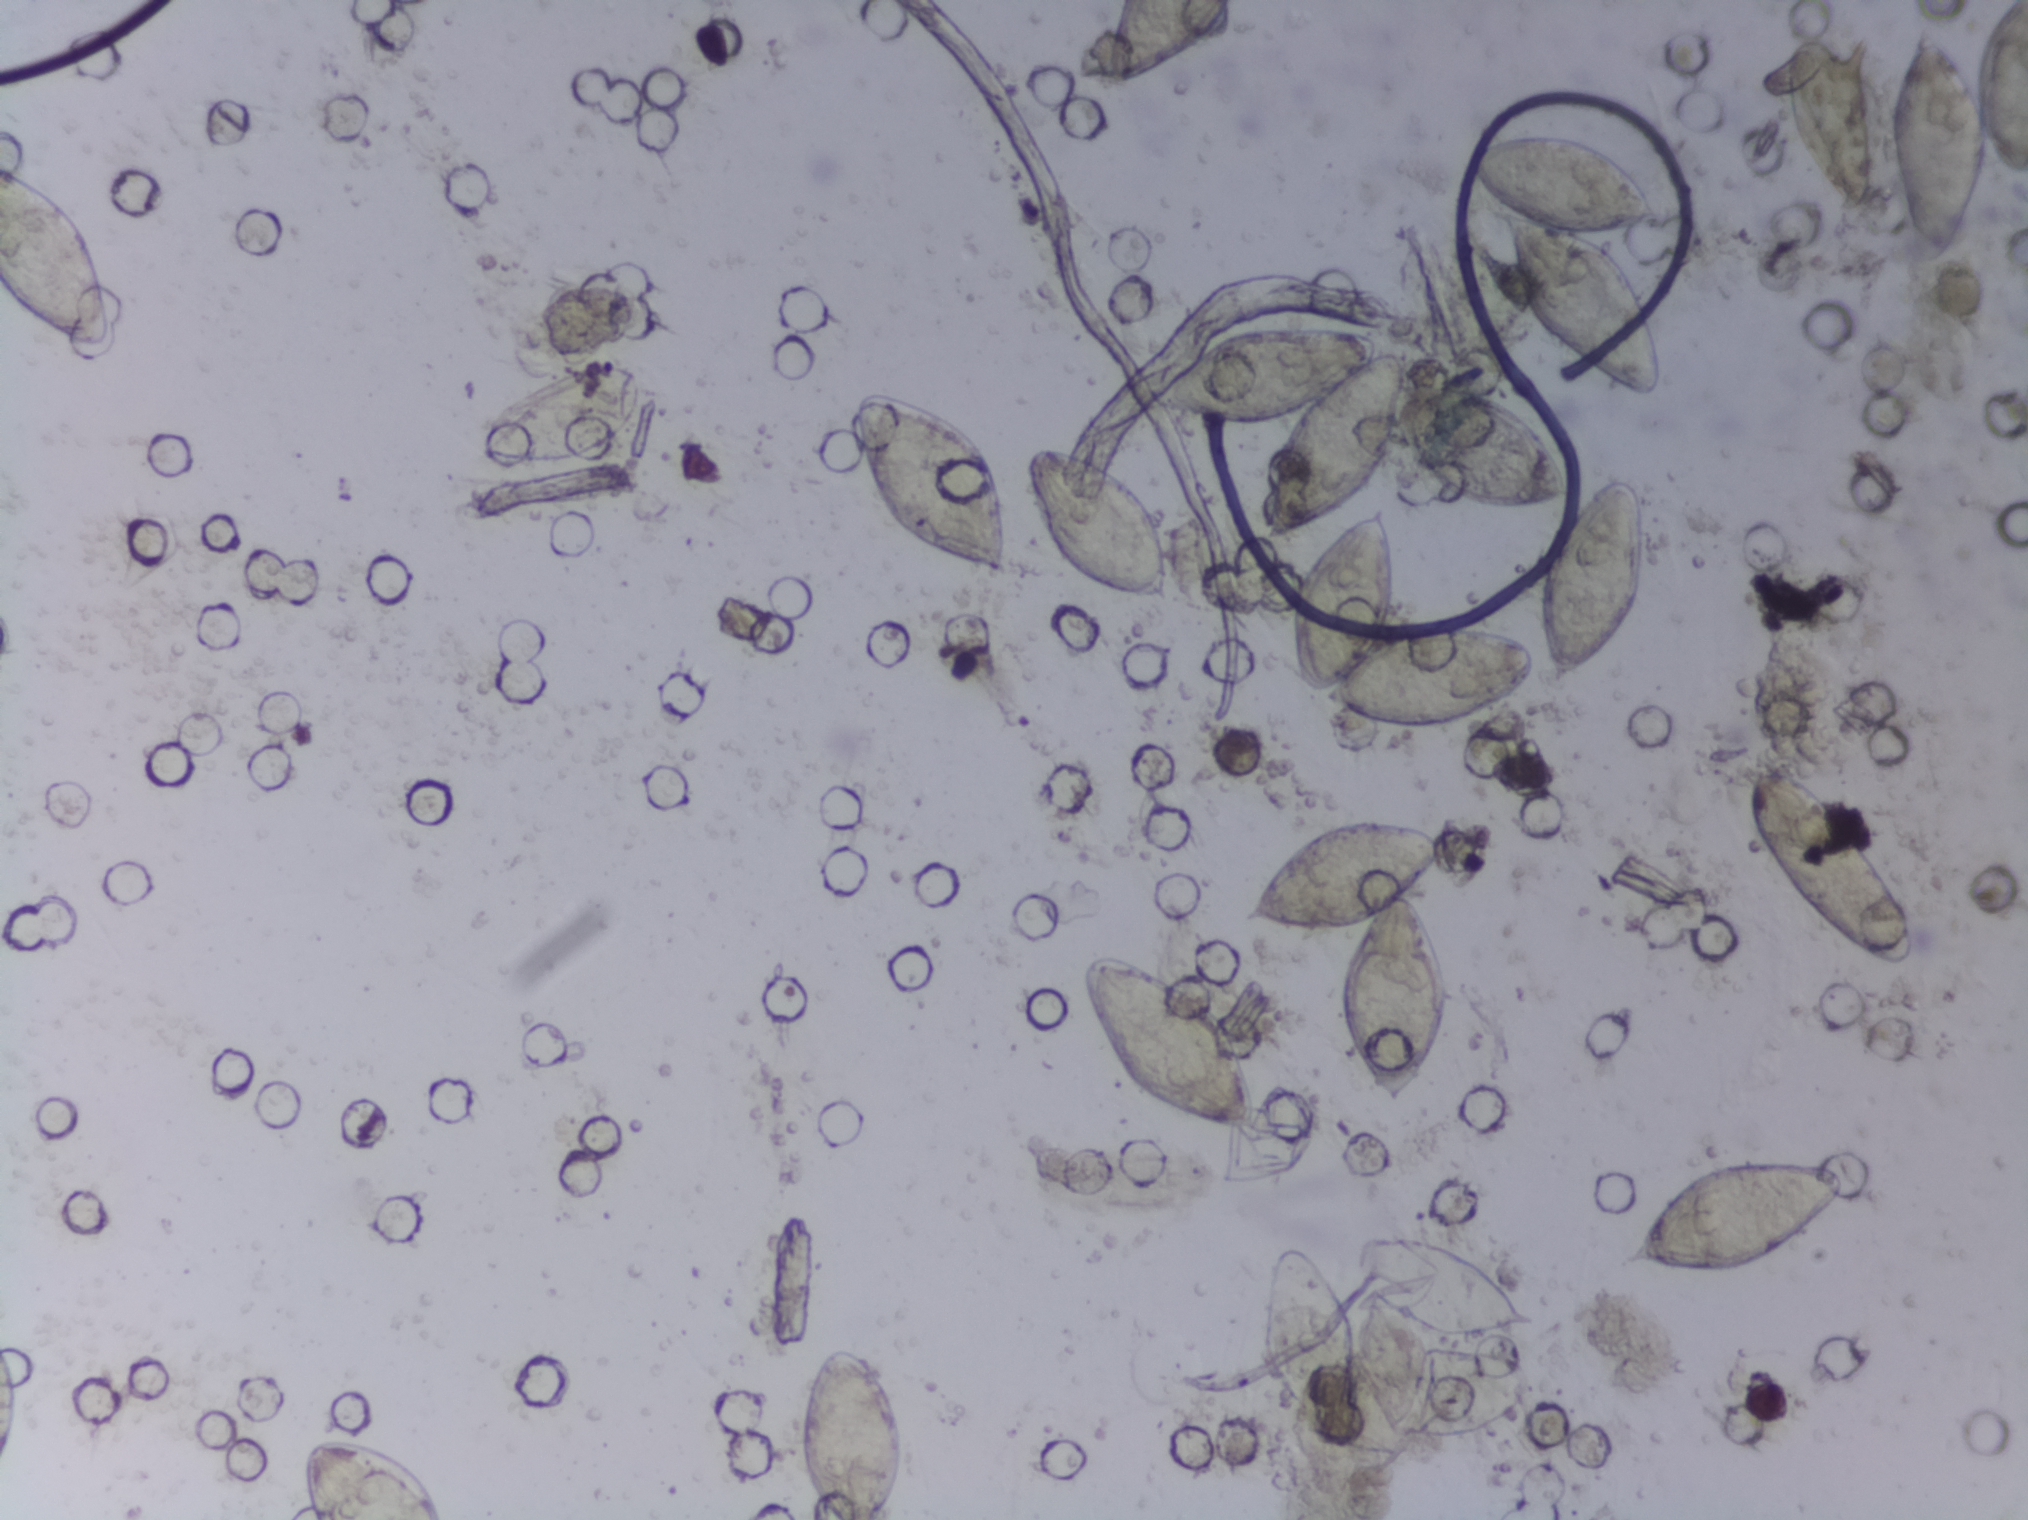
Urine filtration membrane under a 4× objective, photographed by an automated digital microscope. The image covers about 1.5 × 1.1 mm of the membrane.
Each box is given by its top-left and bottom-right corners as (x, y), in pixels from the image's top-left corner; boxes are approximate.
18 areas of this image are outlined as Schistosoma eggs, from left to right: top-left (0, 157), bottom-right (126, 356) (reaching the left edge of the frame); top-left (301, 1436), bottom-right (449, 1519) (reaching the bottom edge of the frame); top-left (477, 360), bottom-right (642, 462); top-left (795, 1346), bottom-right (905, 1519) (reaching the bottom edge of the frame); top-left (851, 391), bottom-right (1011, 576); top-left (1023, 442), bottom-right (1173, 602); top-left (1101, 0), bottom-right (1231, 92) (reaching the top edge of the frame); top-left (1079, 952), bottom-right (1261, 1144); top-left (1231, 814), bottom-right (1450, 1105); top-left (1147, 323), bottom-right (1572, 546) (a cluster of eggs); top-left (1260, 1234), bottom-right (1538, 1450); top-left (1285, 499), bottom-right (1540, 732); top-left (1464, 130), bottom-right (1663, 401); top-left (1536, 472), bottom-right (1648, 688); top-left (1615, 1154), bottom-right (1846, 1278); top-left (1779, 27), bottom-right (1877, 215); top-left (1745, 753), bottom-right (1916, 963); top-left (1888, 0), bottom-right (2027, 261) (reaching the top and right edges of the frame). An outlined area can hold more than one egg.